Photograph from an automated digital microscope: urine filter membrane, 4× objective.
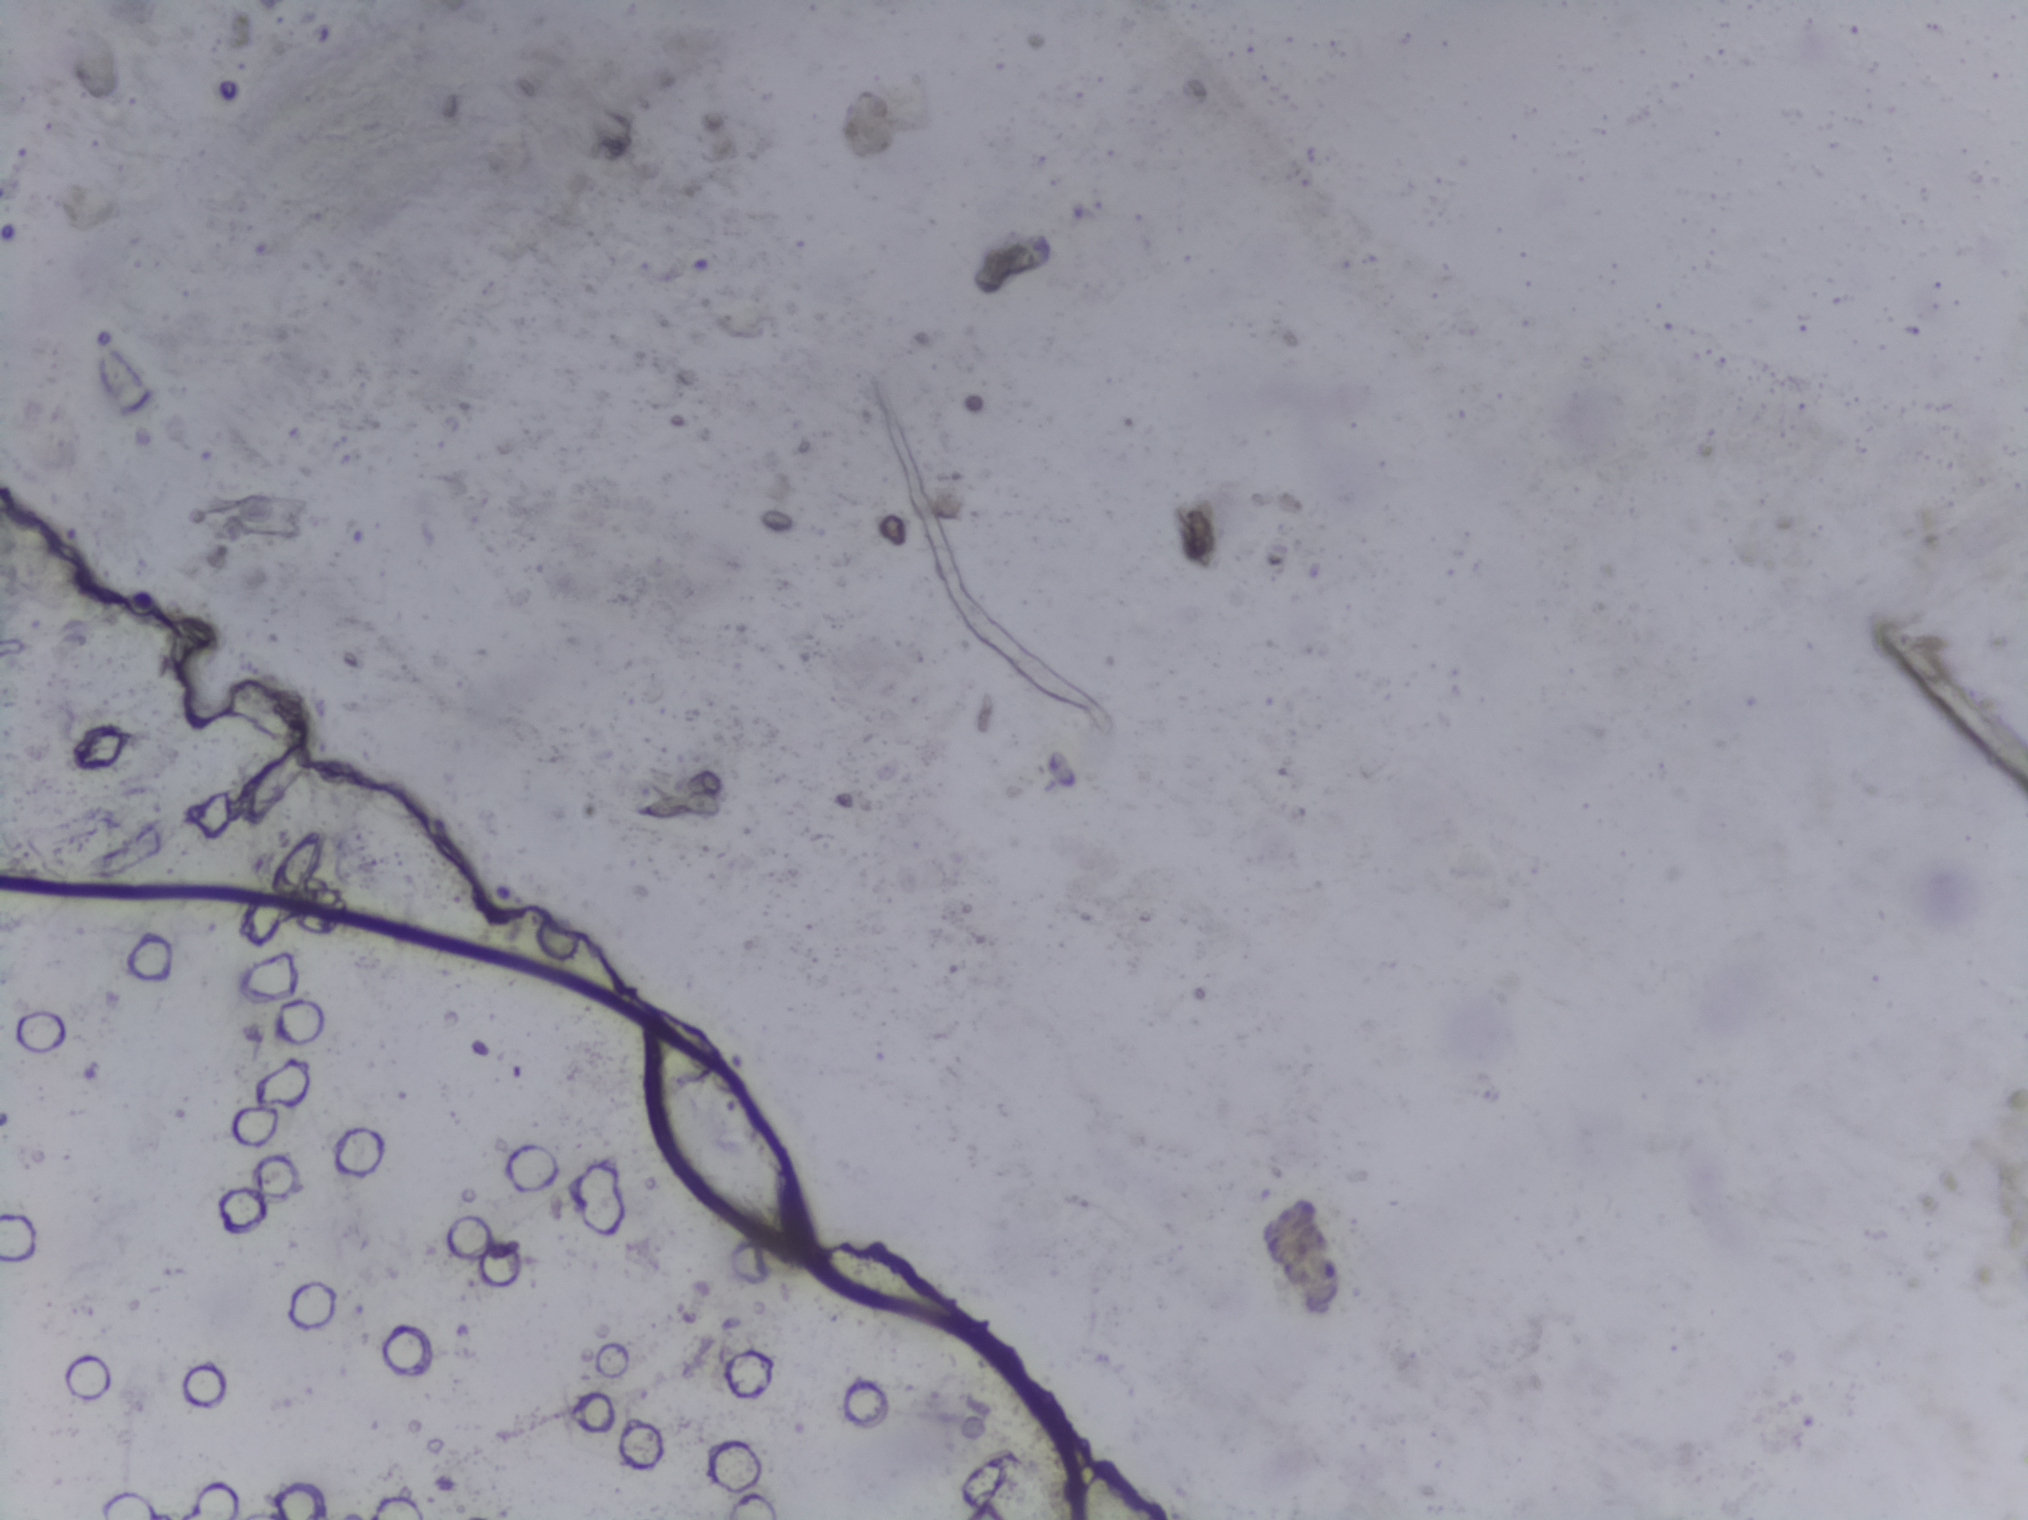
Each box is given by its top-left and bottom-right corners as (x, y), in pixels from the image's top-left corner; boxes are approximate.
Schistosoma eggs: none outlined.